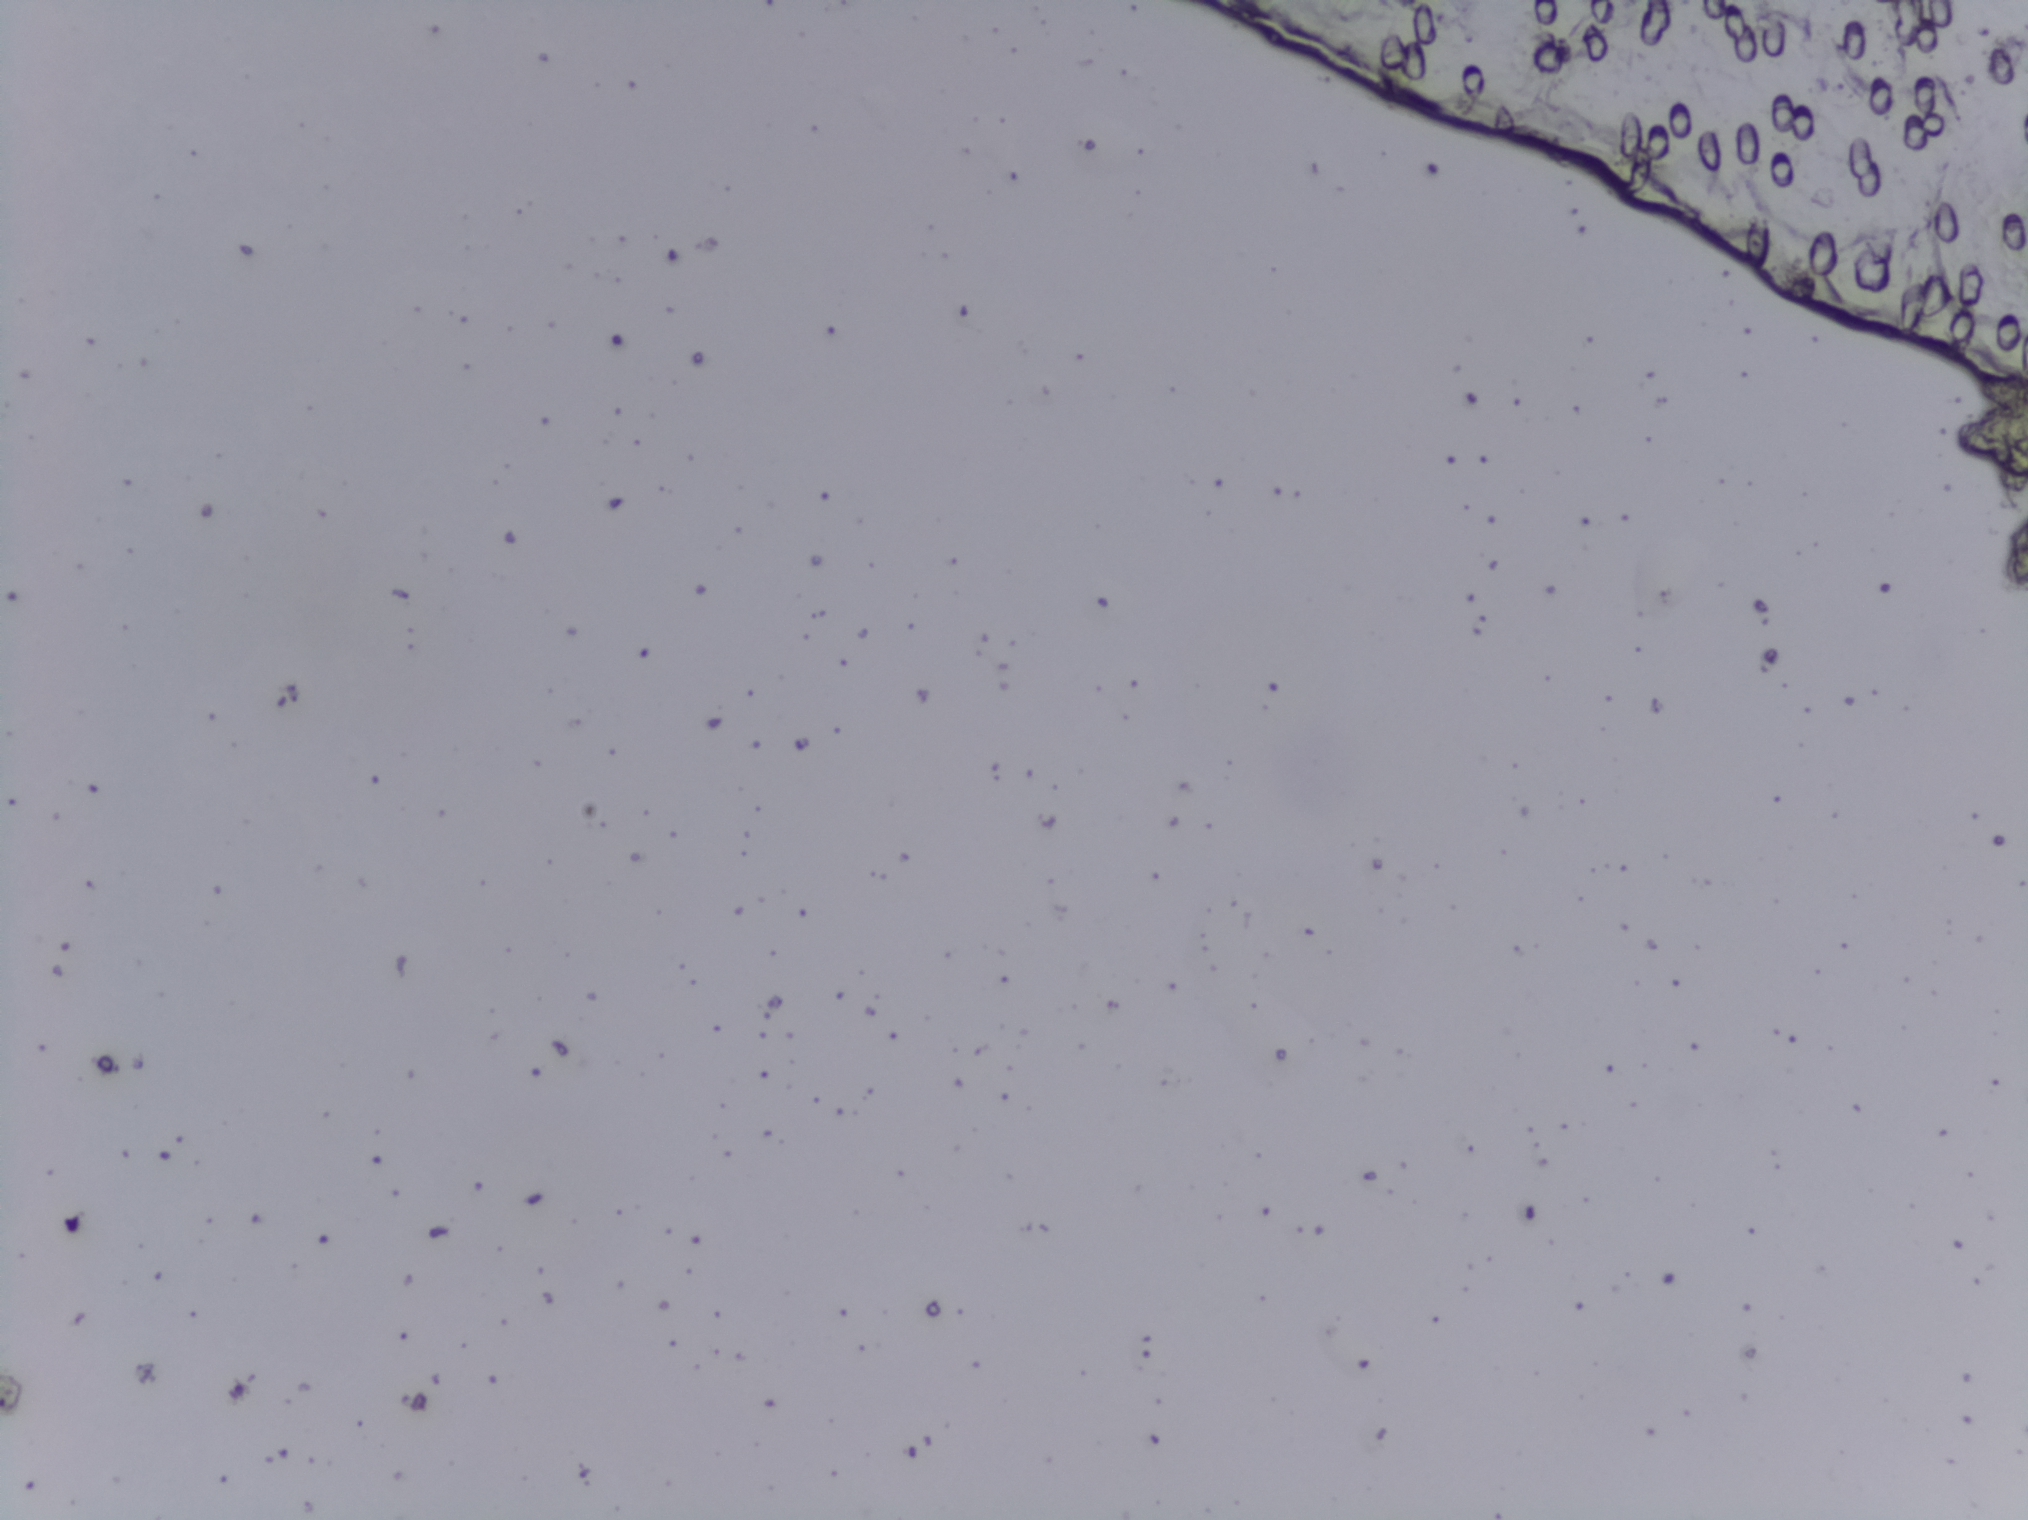
Photograph from an automated digital microscope: urine filter membrane, 4× objective.
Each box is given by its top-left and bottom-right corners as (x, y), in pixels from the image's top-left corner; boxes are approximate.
No area of this image was outlined as a Schistosoma egg.